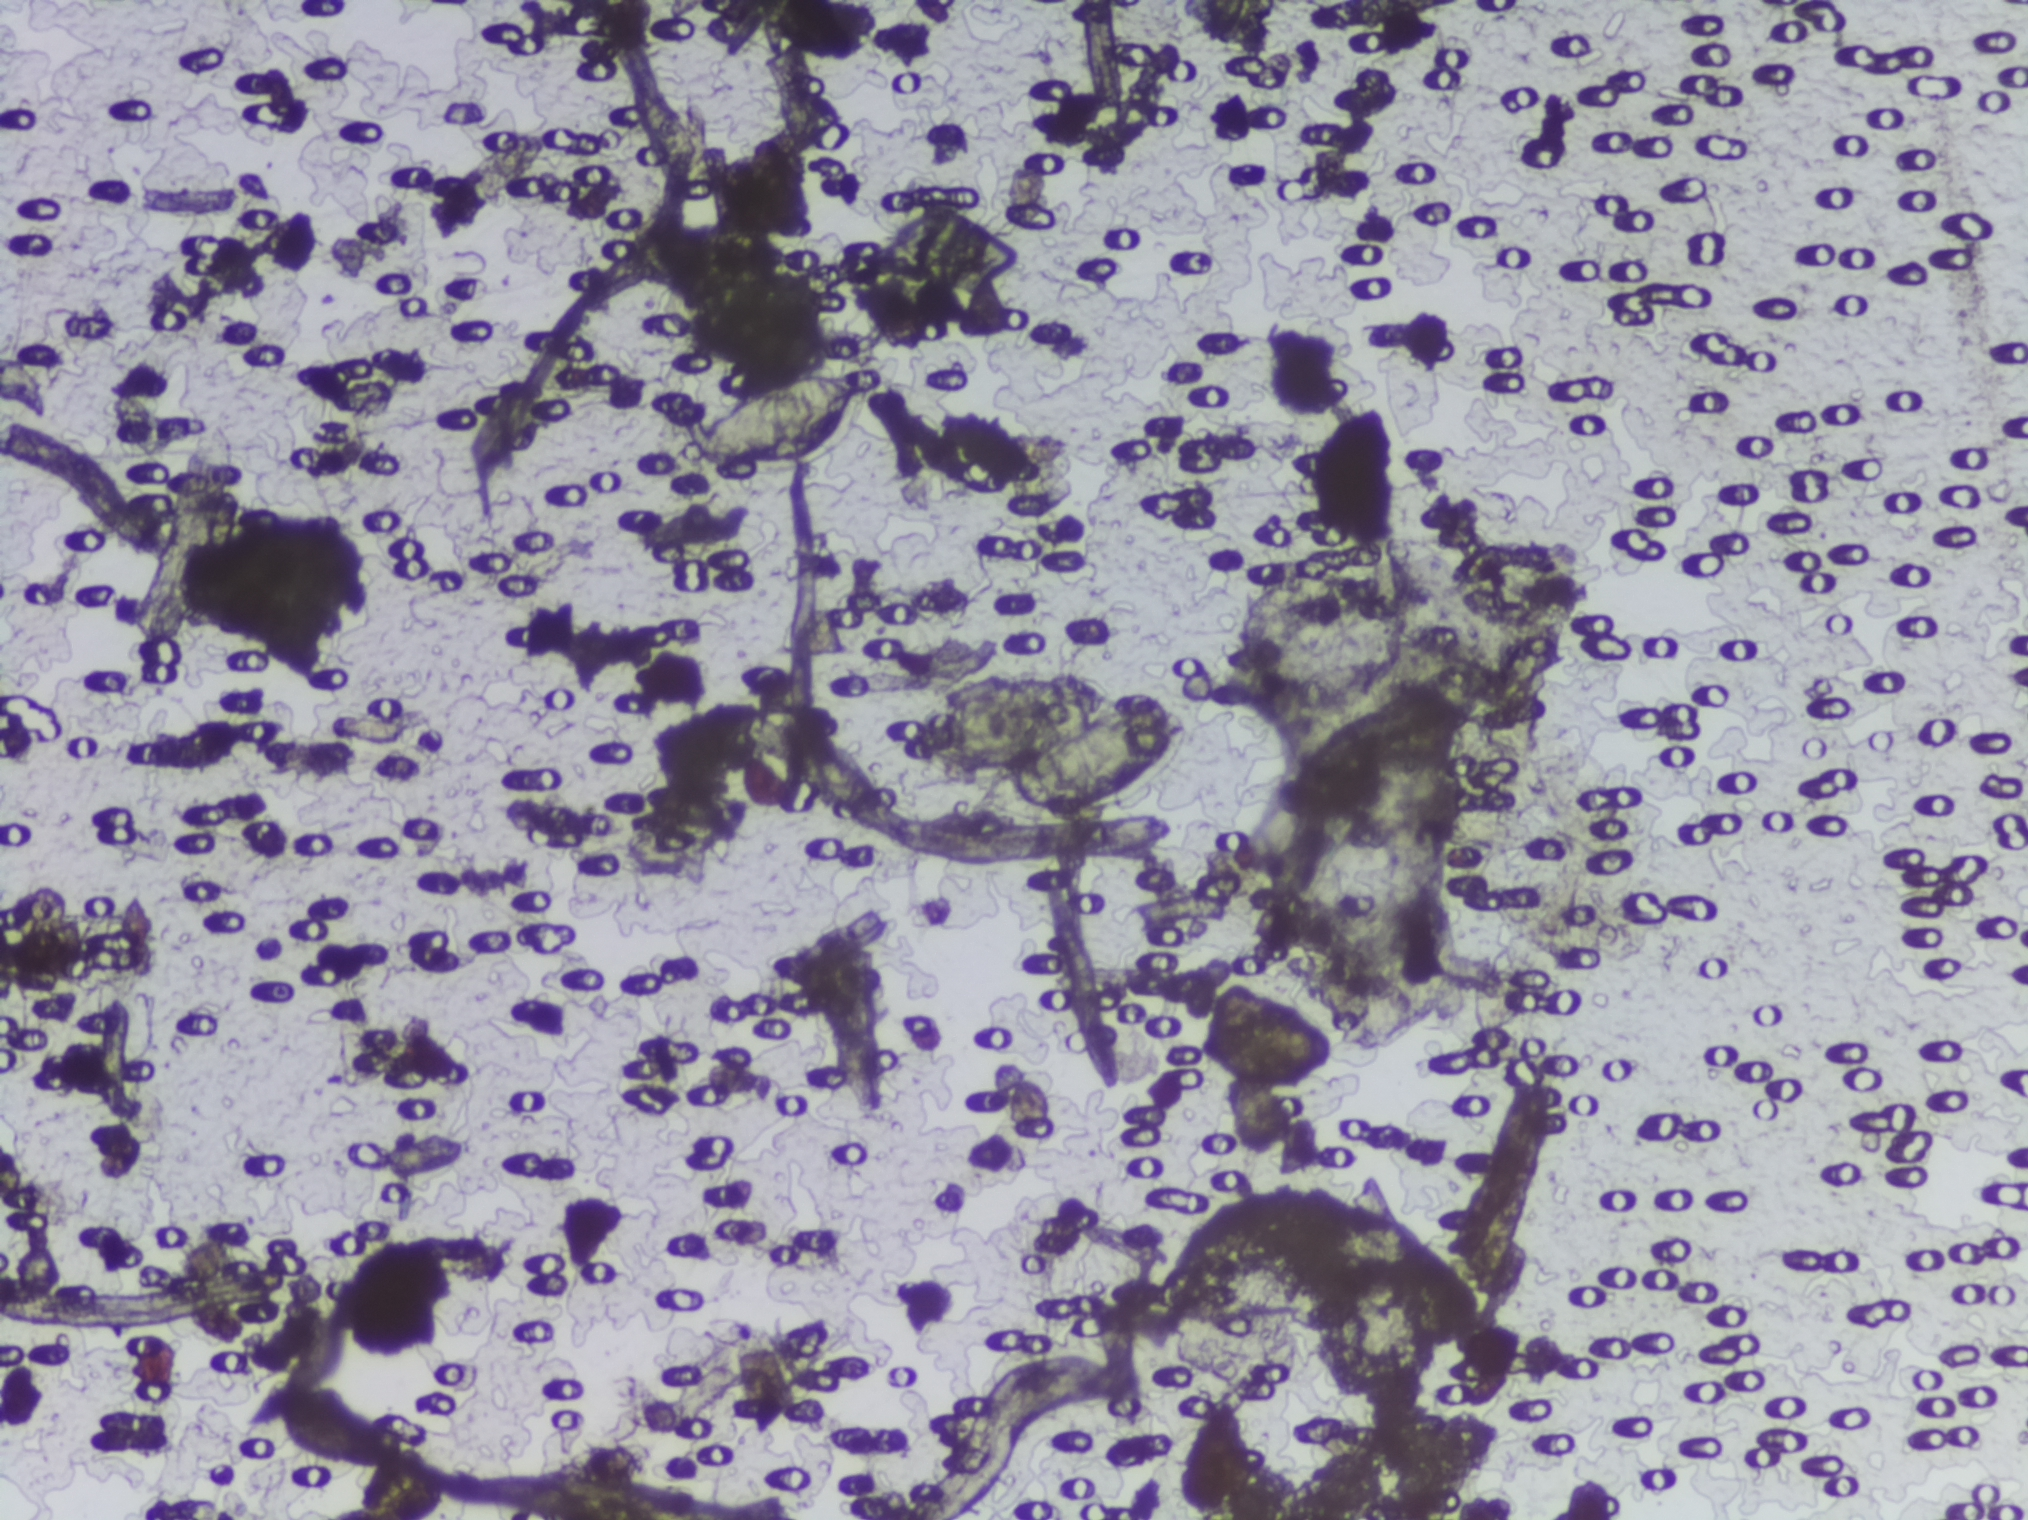
Microscope photograph (4× objective) of a membrane that a urine sample was filtered through.
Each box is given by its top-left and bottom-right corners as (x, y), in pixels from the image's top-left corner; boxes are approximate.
Outlined Schistosoma egg areas, left to right:
1. top-left (682, 358), bottom-right (881, 484)
2. top-left (901, 661), bottom-right (1201, 829)
Eggs that touch can end up inside the same outlined area.